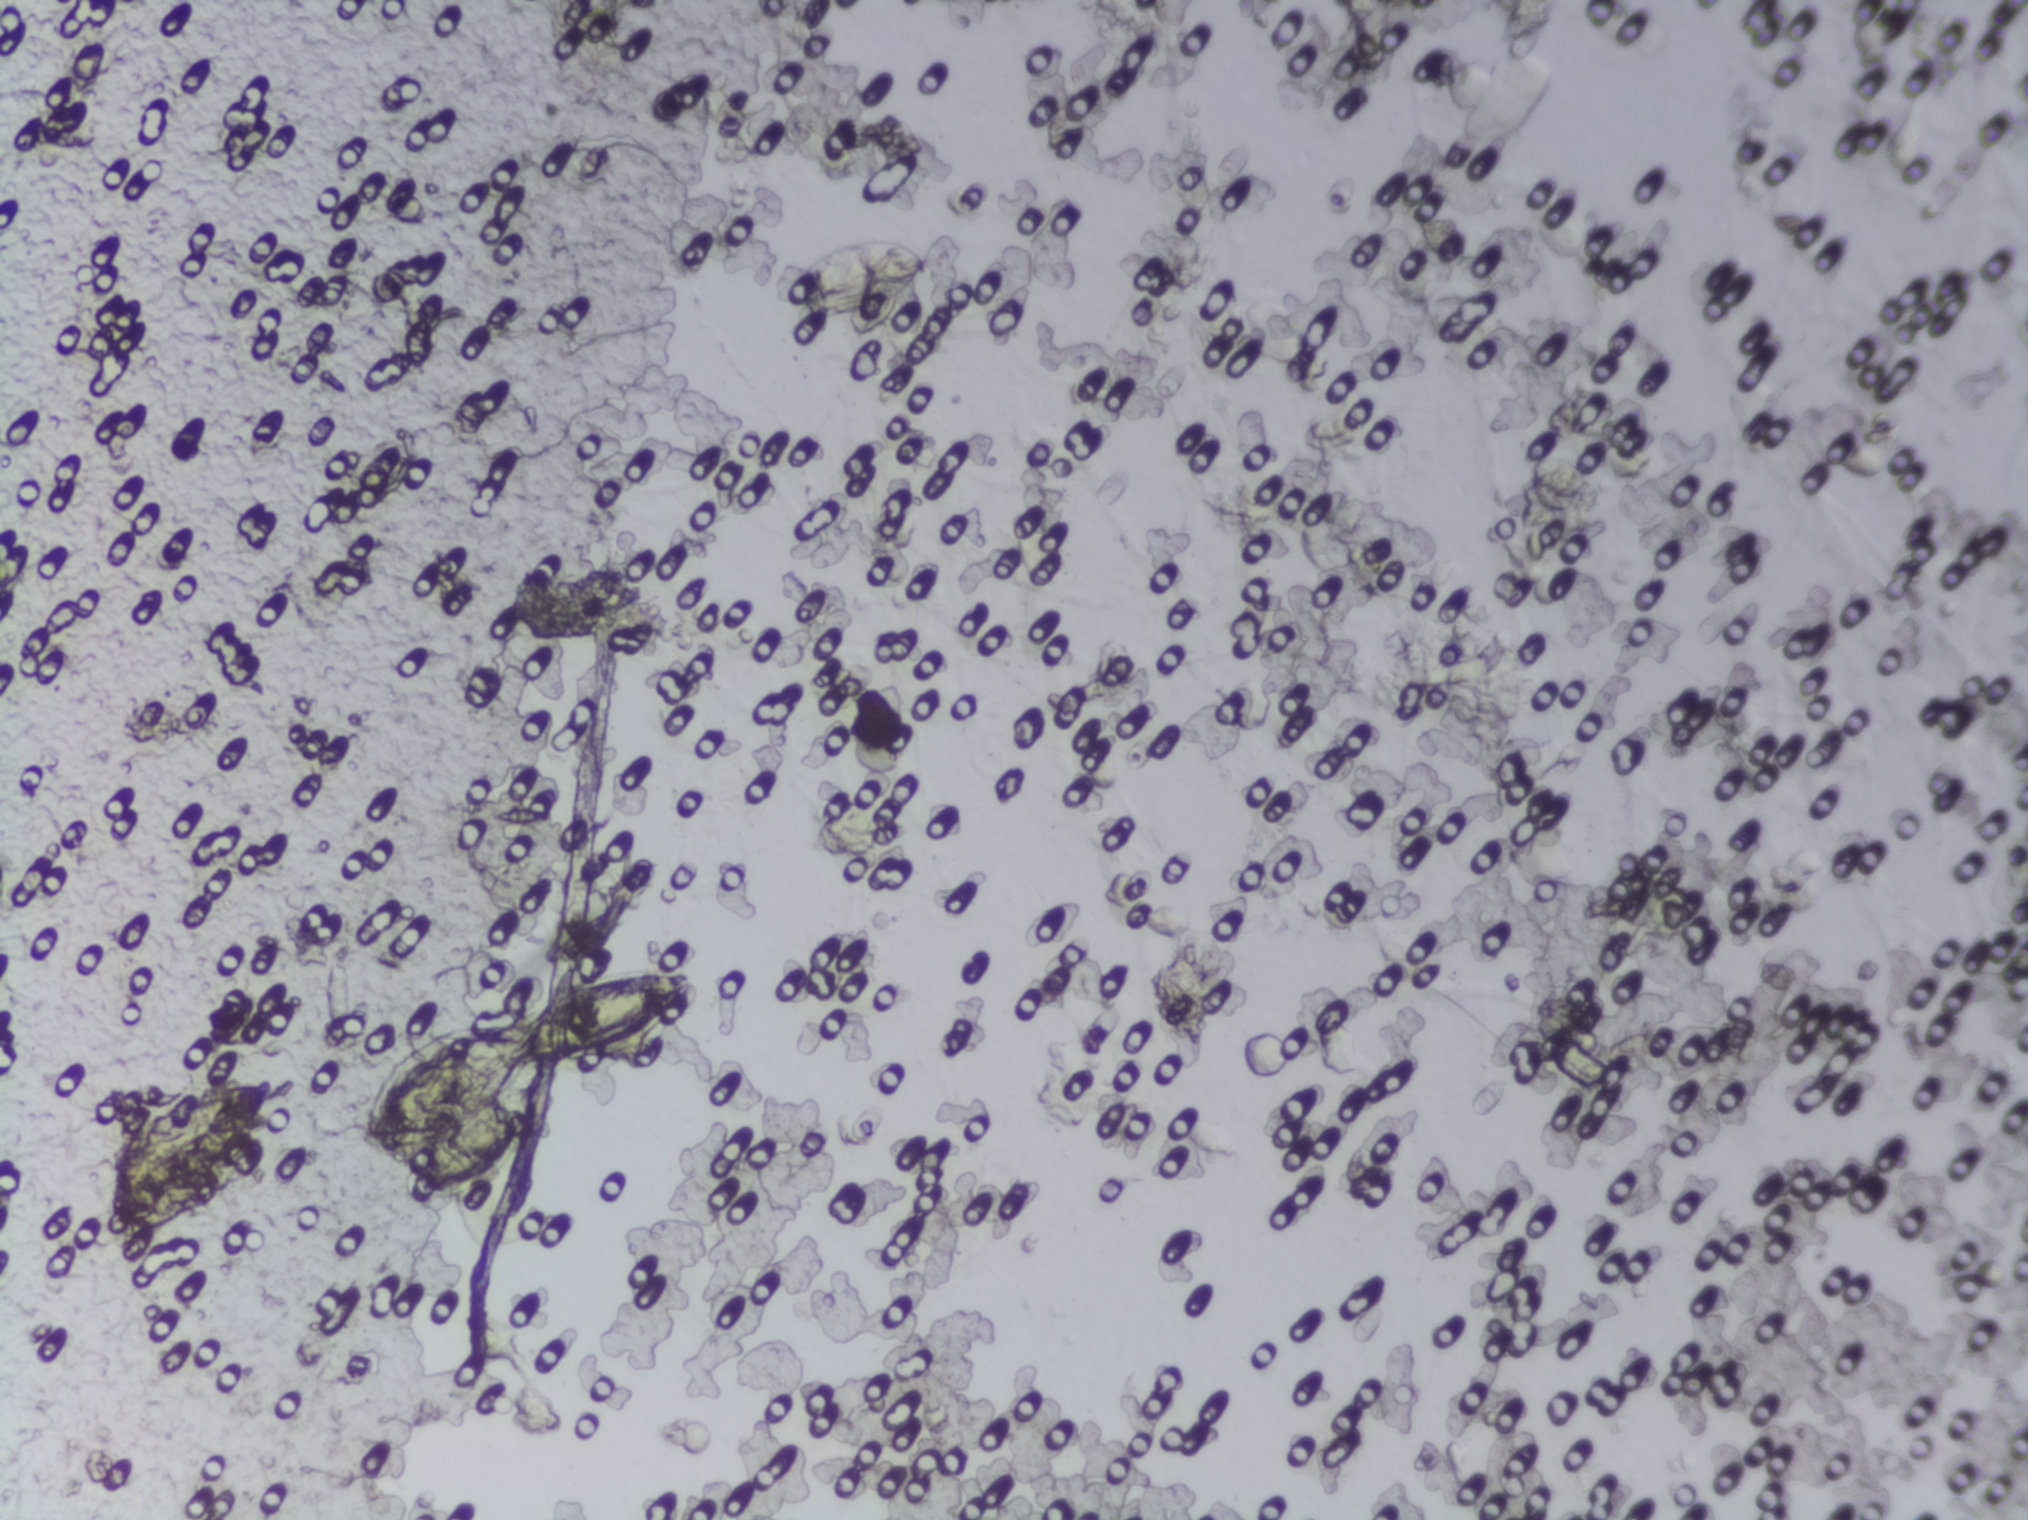
Urine filtration membrane under a 4× objective, photographed by an automated digital microscope. Field of view: about 1.5 mm wide and 1.1 mm high.
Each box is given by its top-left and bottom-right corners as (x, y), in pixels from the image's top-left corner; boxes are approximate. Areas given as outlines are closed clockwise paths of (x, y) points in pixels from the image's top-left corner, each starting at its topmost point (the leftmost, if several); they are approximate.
Findings: three areas outlined as Schistosoma eggs. Locations, left to right: box top-left (103, 1080), bottom-right (273, 1243); outline (655, 966), (692, 968), (699, 990), (692, 1014), (637, 1052), (514, 1071), (513, 1077), (528, 1077), (537, 1087), (538, 1112), (527, 1143), (496, 1186), (452, 1200), (416, 1201), (358, 1142), (355, 1121), (369, 1084), (428, 1035), (480, 1021), (528, 1019), (578, 983); box top-left (792, 238), bottom-right (929, 327). About 2.0% of the image's pixels are marked (the marked pixels themselves, not the boxes and the outline around them). Eggs that touch can end up inside the same outlined area.